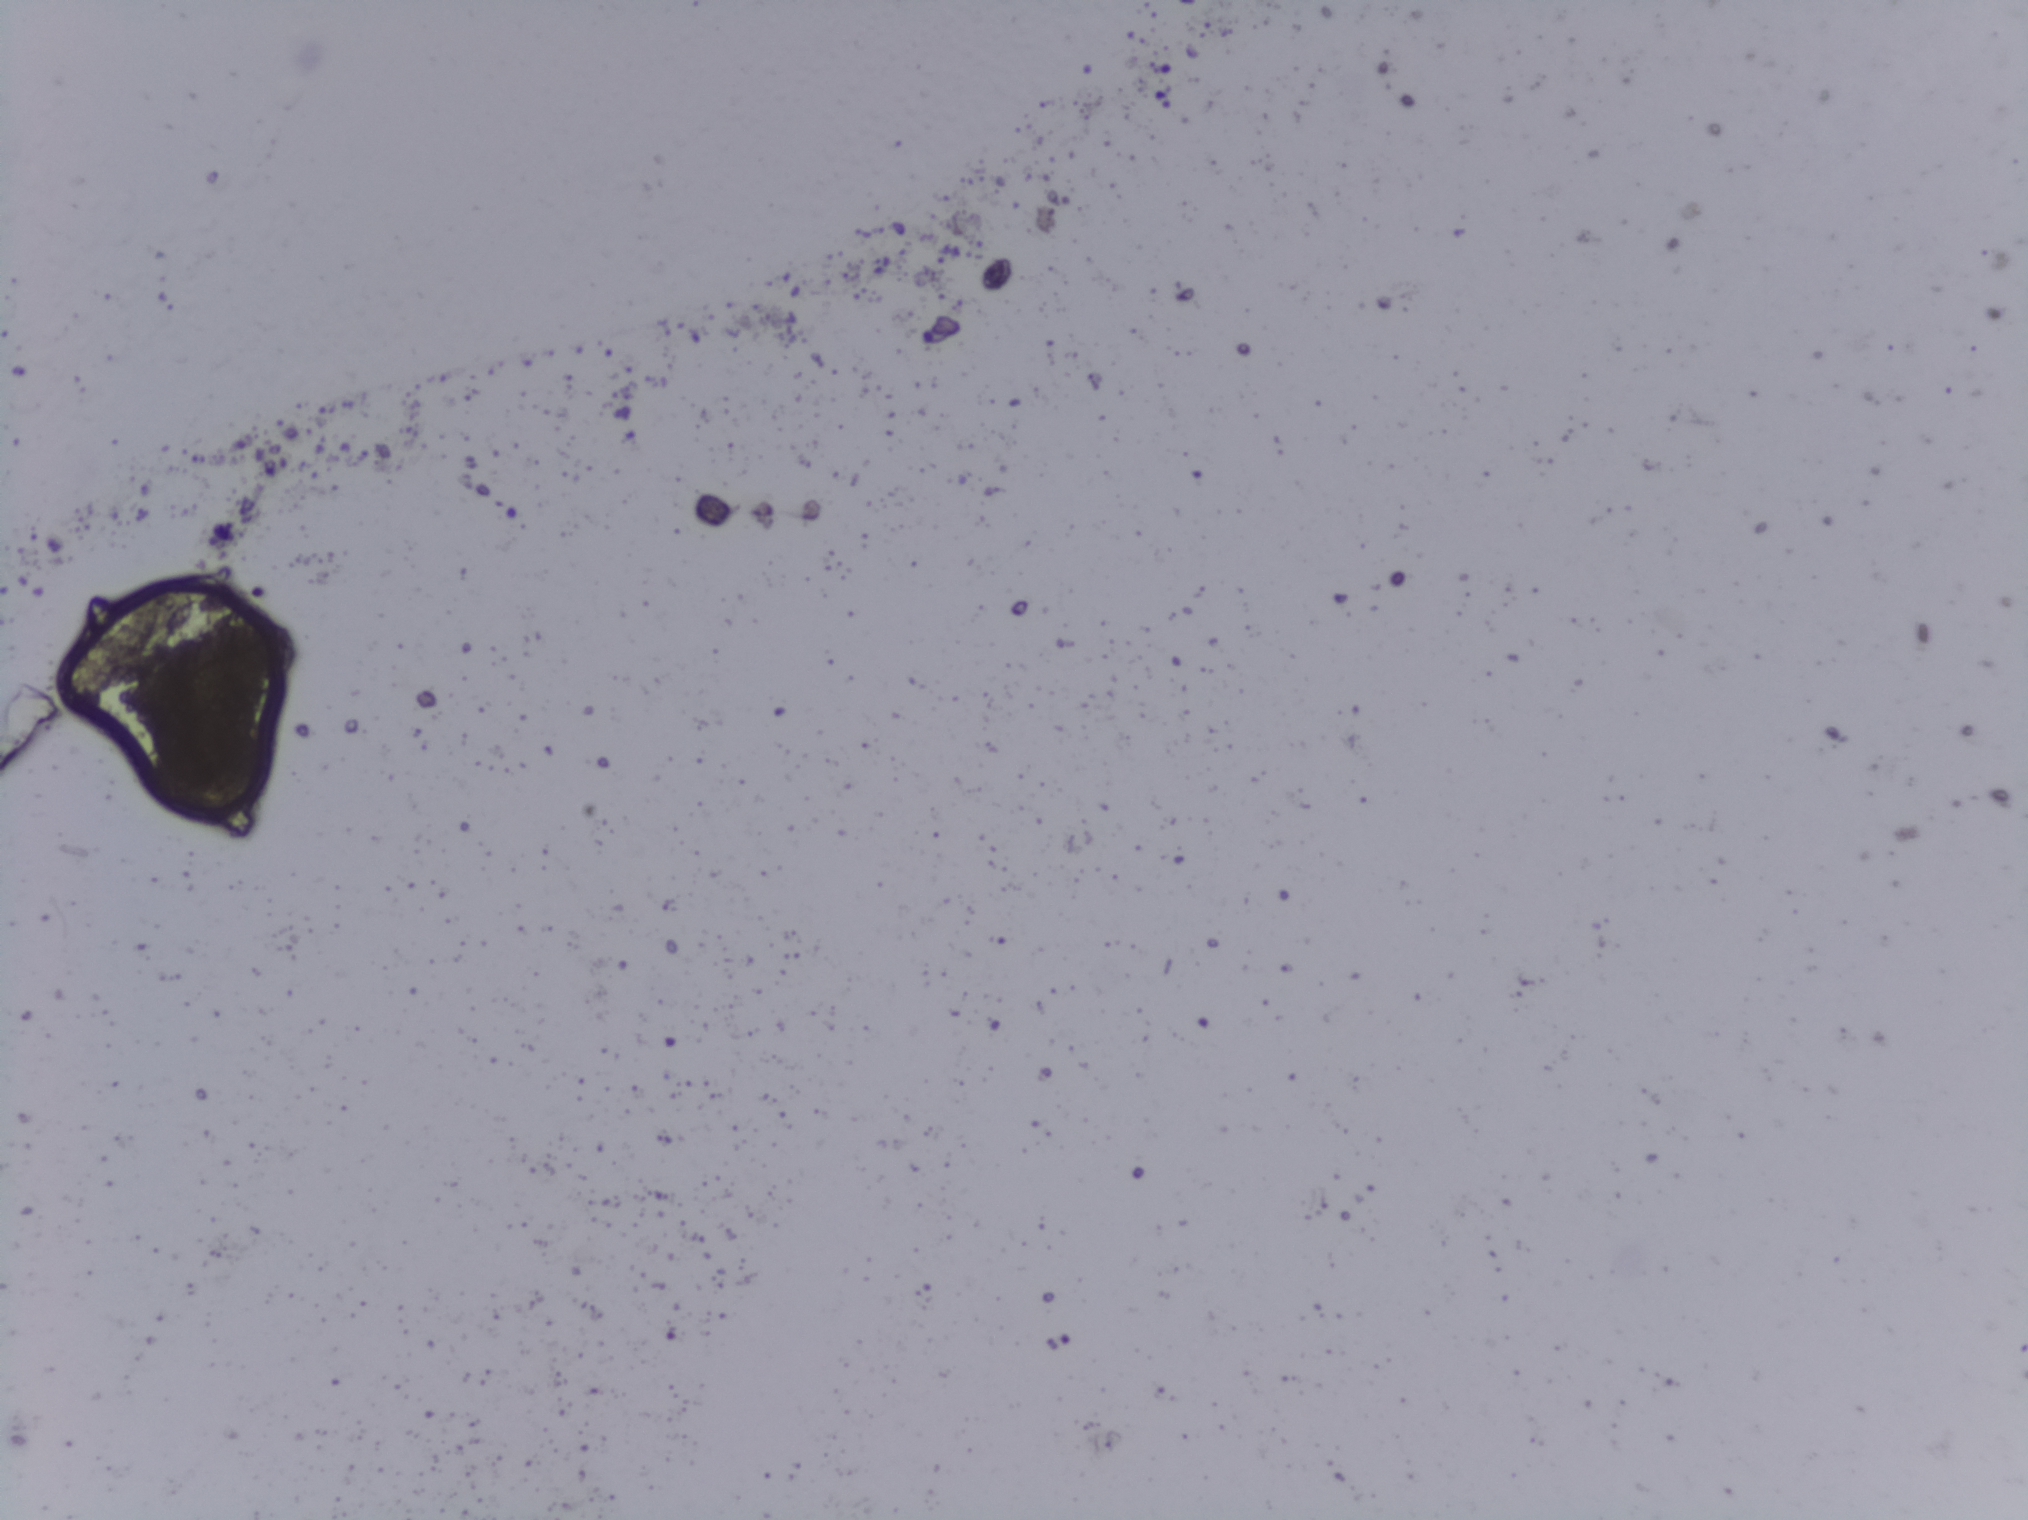
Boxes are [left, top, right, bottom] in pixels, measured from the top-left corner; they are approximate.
Findings: one area outlined as Schistosoma eggs. Location: [57, 560, 236, 697]. A single outlined area may contain several eggs.
Photomicrograph of a urine filtration membrane, 4× objective.